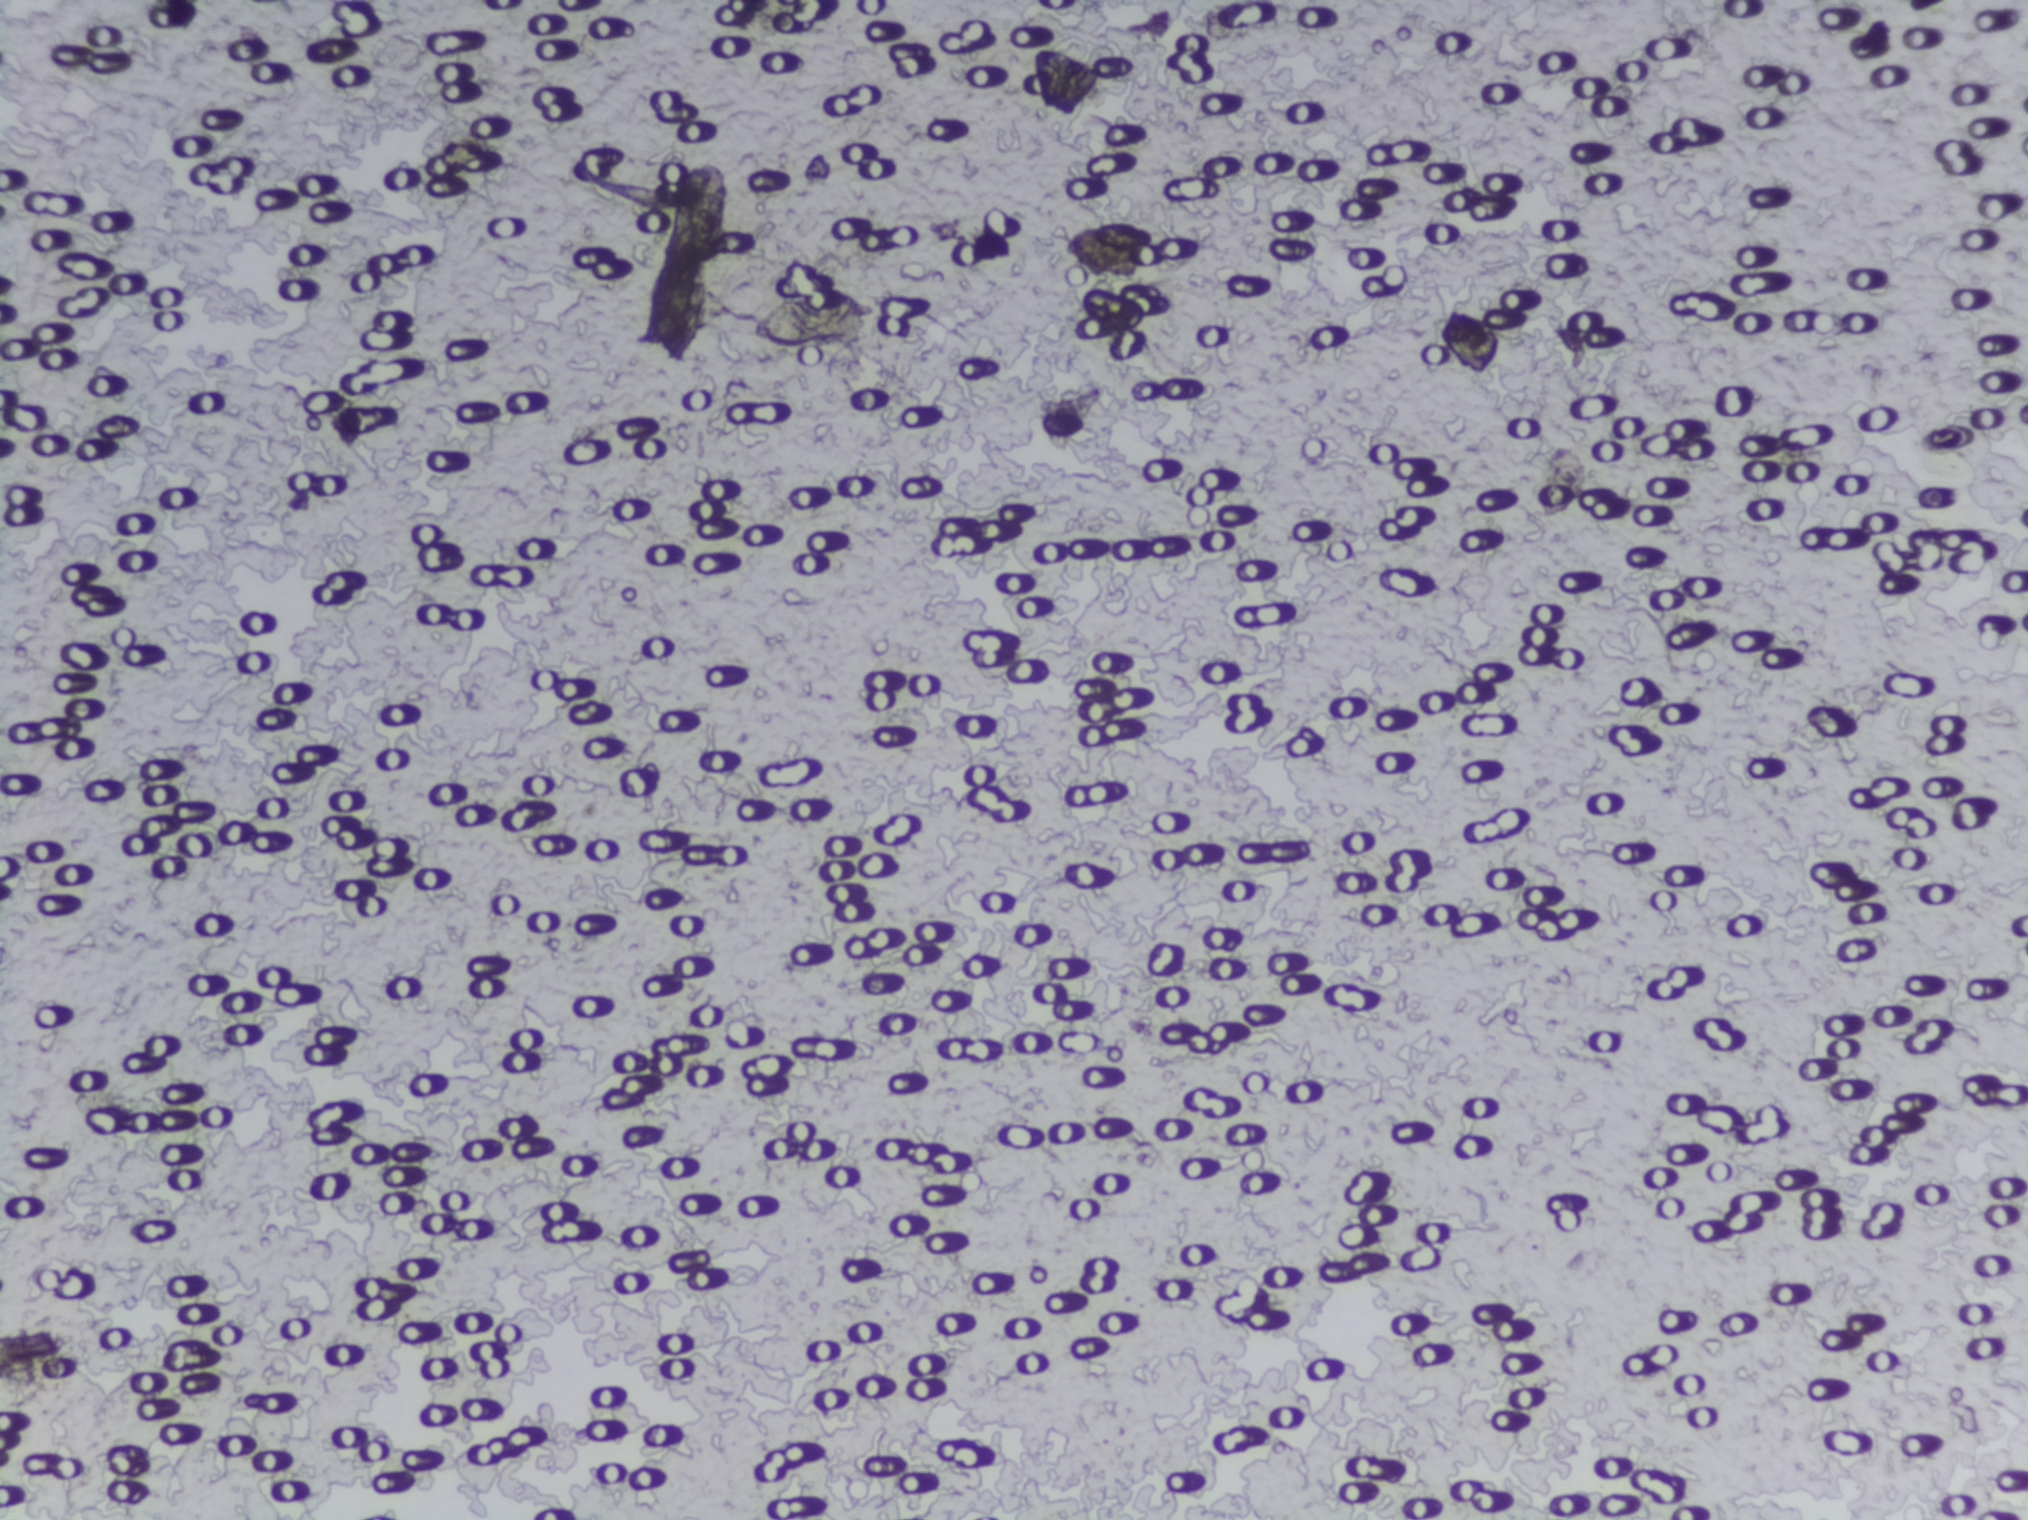
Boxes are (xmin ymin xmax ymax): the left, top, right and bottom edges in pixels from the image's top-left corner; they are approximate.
Schistosoma egg areas, outlined: (xmin=754 ymin=287 xmax=872 ymax=353). About 0.2% of the image's pixels are marked (the marked pixels themselves, not the box around them). Eggs that touch can end up inside the same outlined area. A marked egg may occasionally be S. mansoni rather than S. haematobium.
Photomicrograph of a urine filtration membrane, 4× objective.